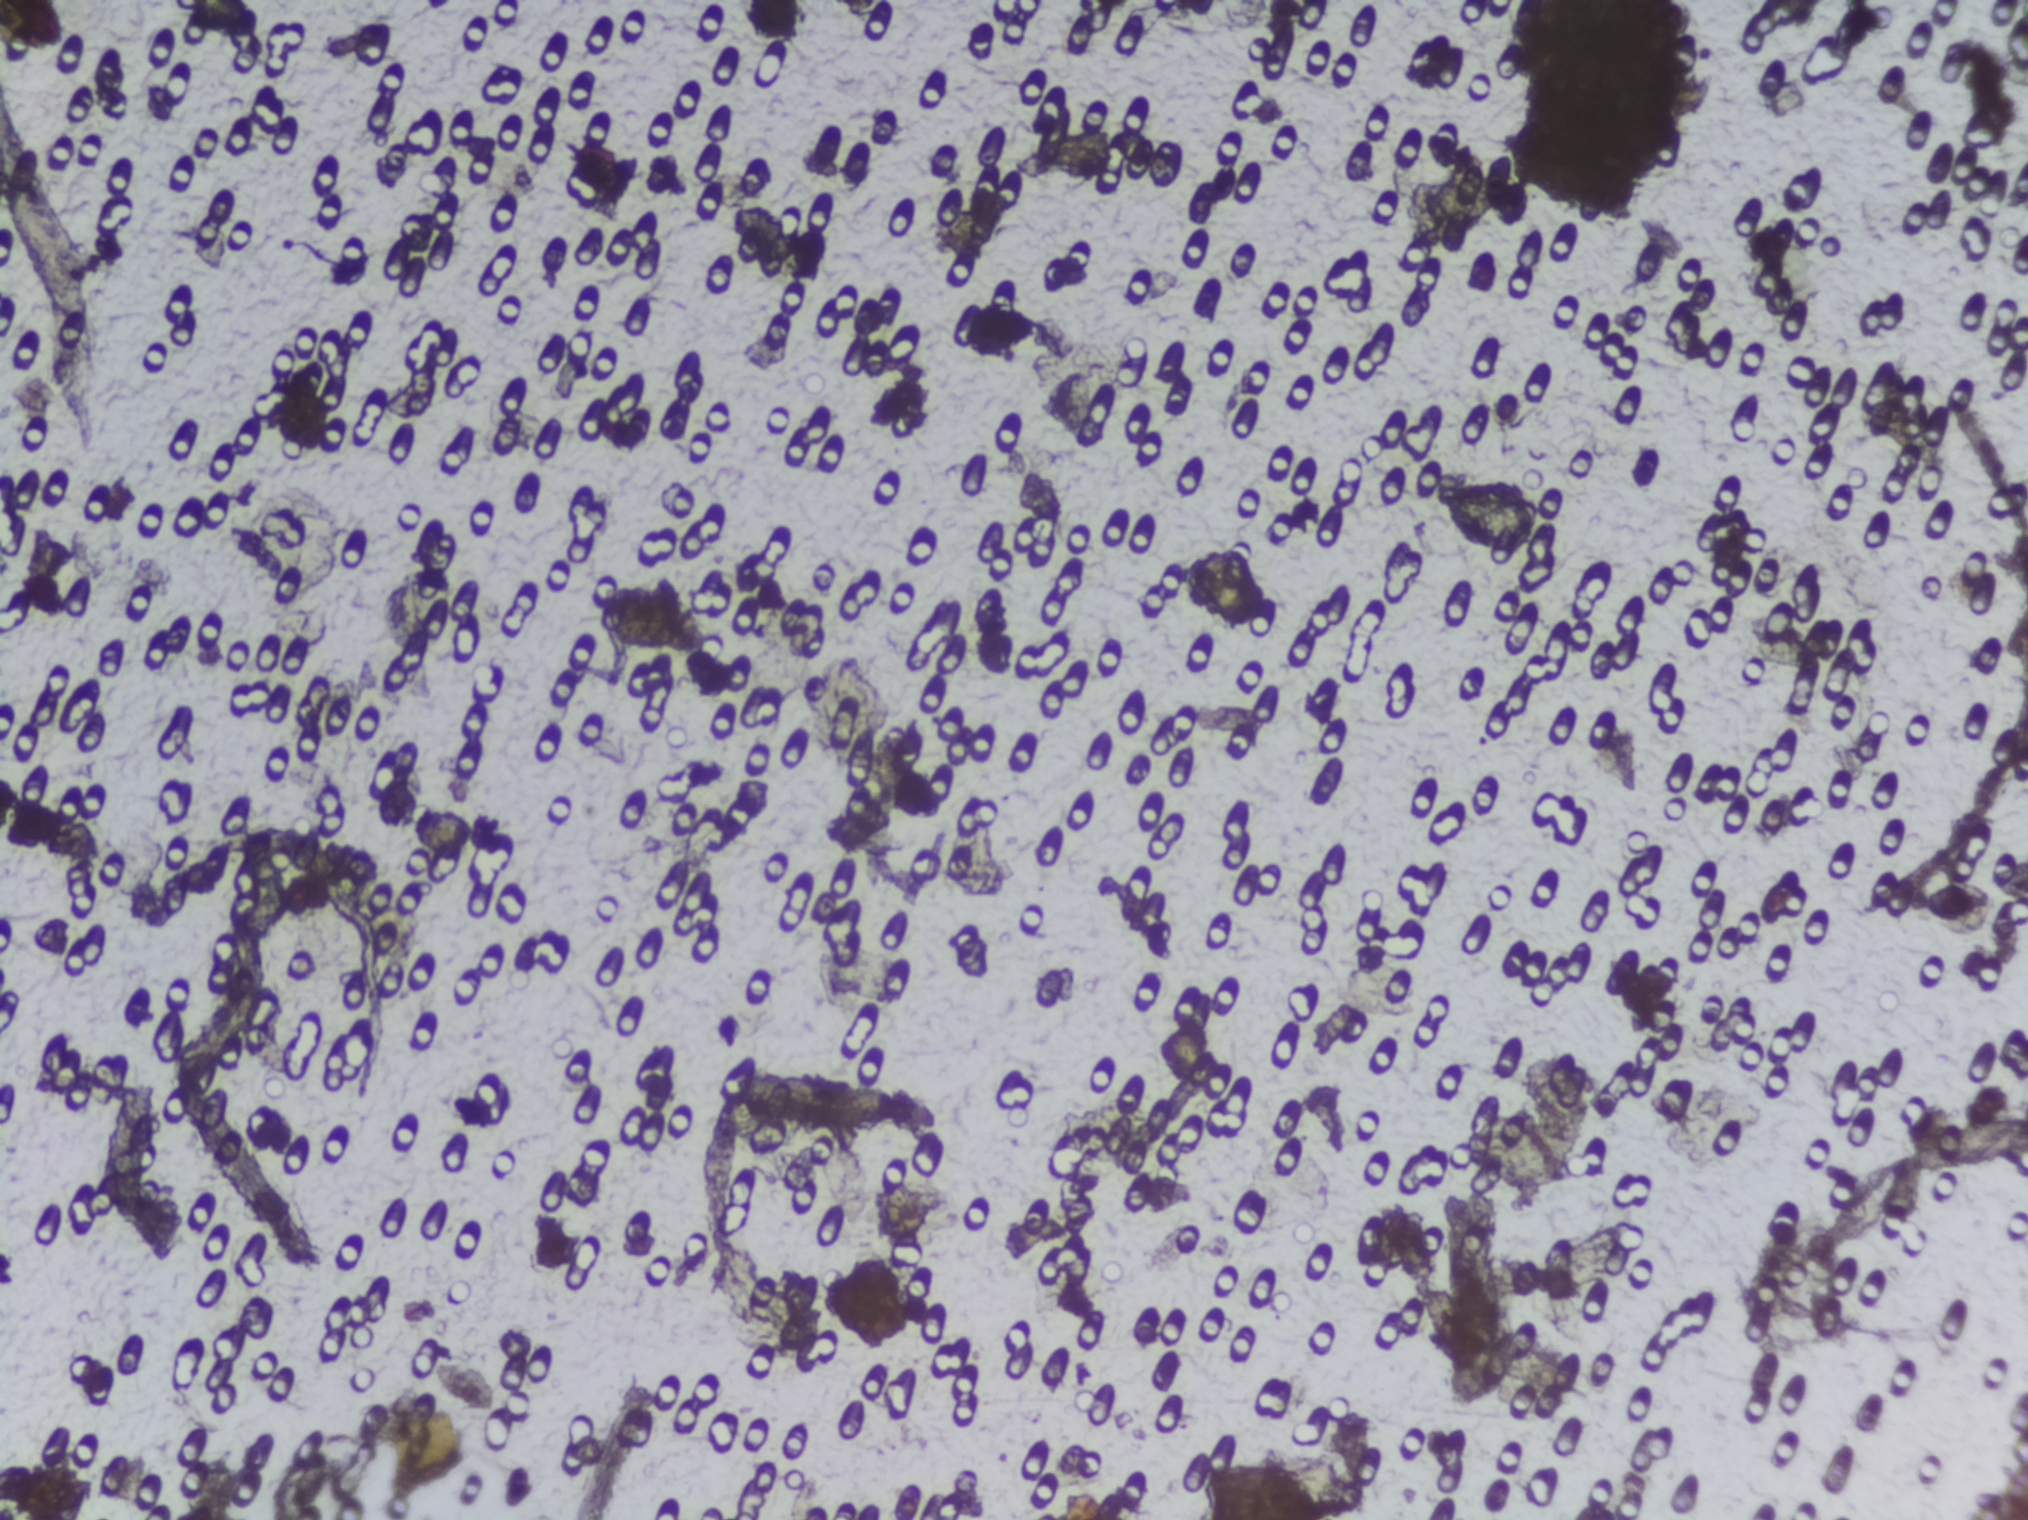
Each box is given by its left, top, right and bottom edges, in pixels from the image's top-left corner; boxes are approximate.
No Schistosoma egg is outlined in this image's expert annotation.
Urine filtration membrane under a 4× objective, photographed by an automated digital microscope. The field of view is about 1.5 mm × 1.1 mm.